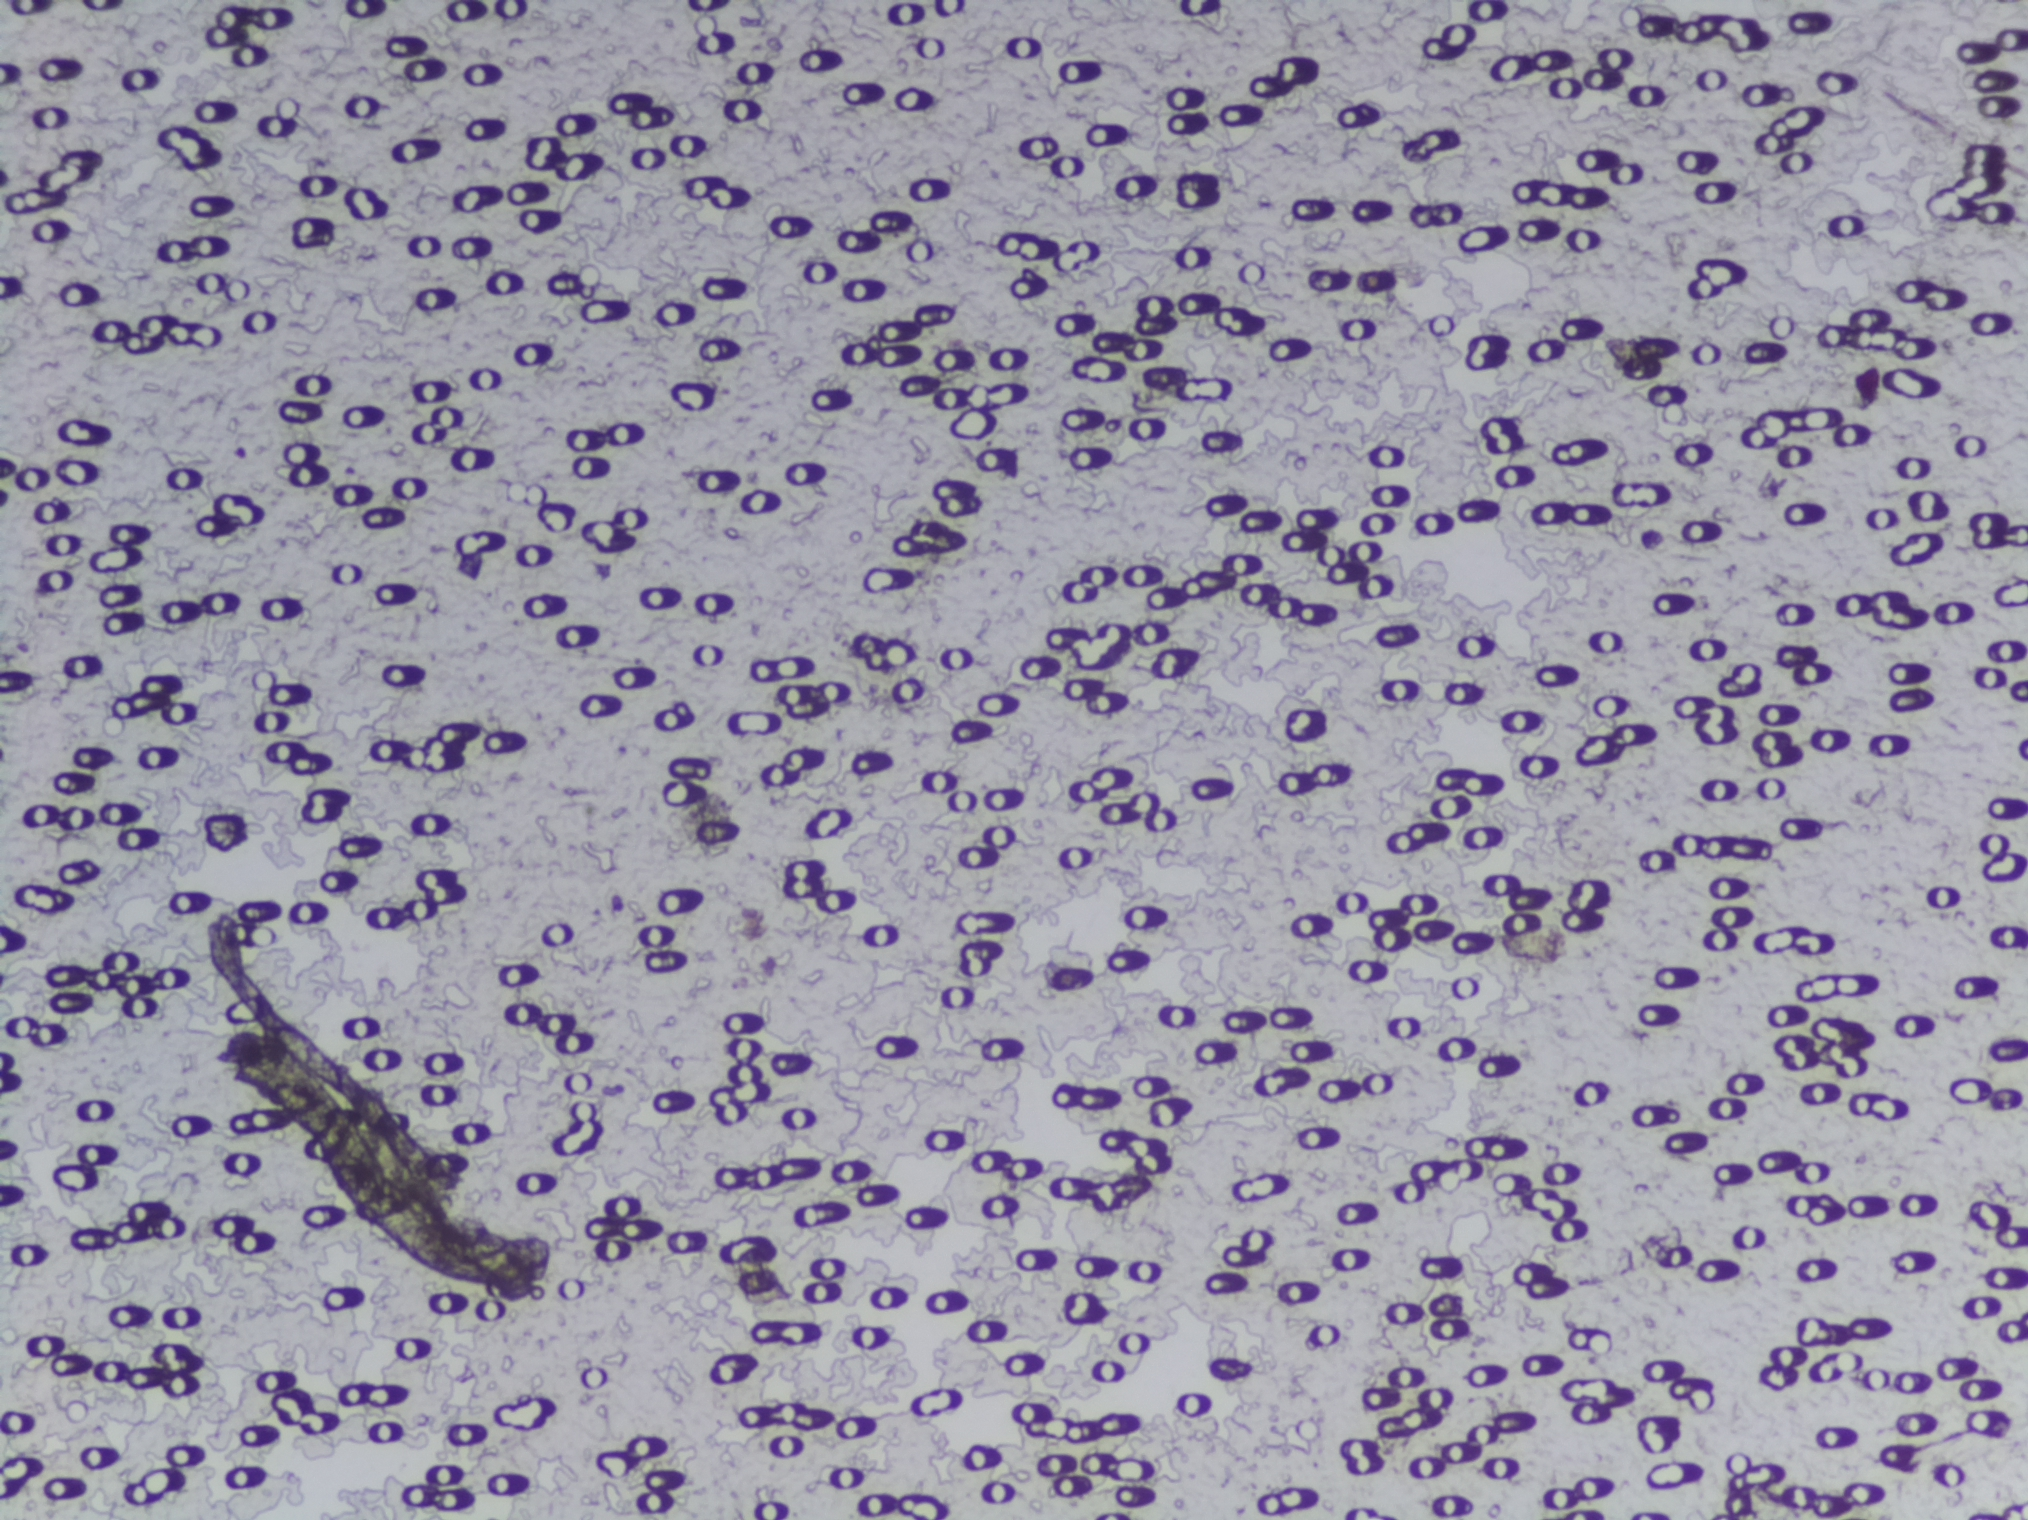
Photograph from an automated digital microscope: urine filter membrane, 4× objective.
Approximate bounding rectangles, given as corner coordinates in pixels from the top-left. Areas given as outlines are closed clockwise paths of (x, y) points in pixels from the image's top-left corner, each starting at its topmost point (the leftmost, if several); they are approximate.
The expert annotation outlines no Schistosoma egg in this image.